Urine filter membrane photographed through a 4× microscope objective. Field of view: about 1.5 mm wide and 1.1 mm high.
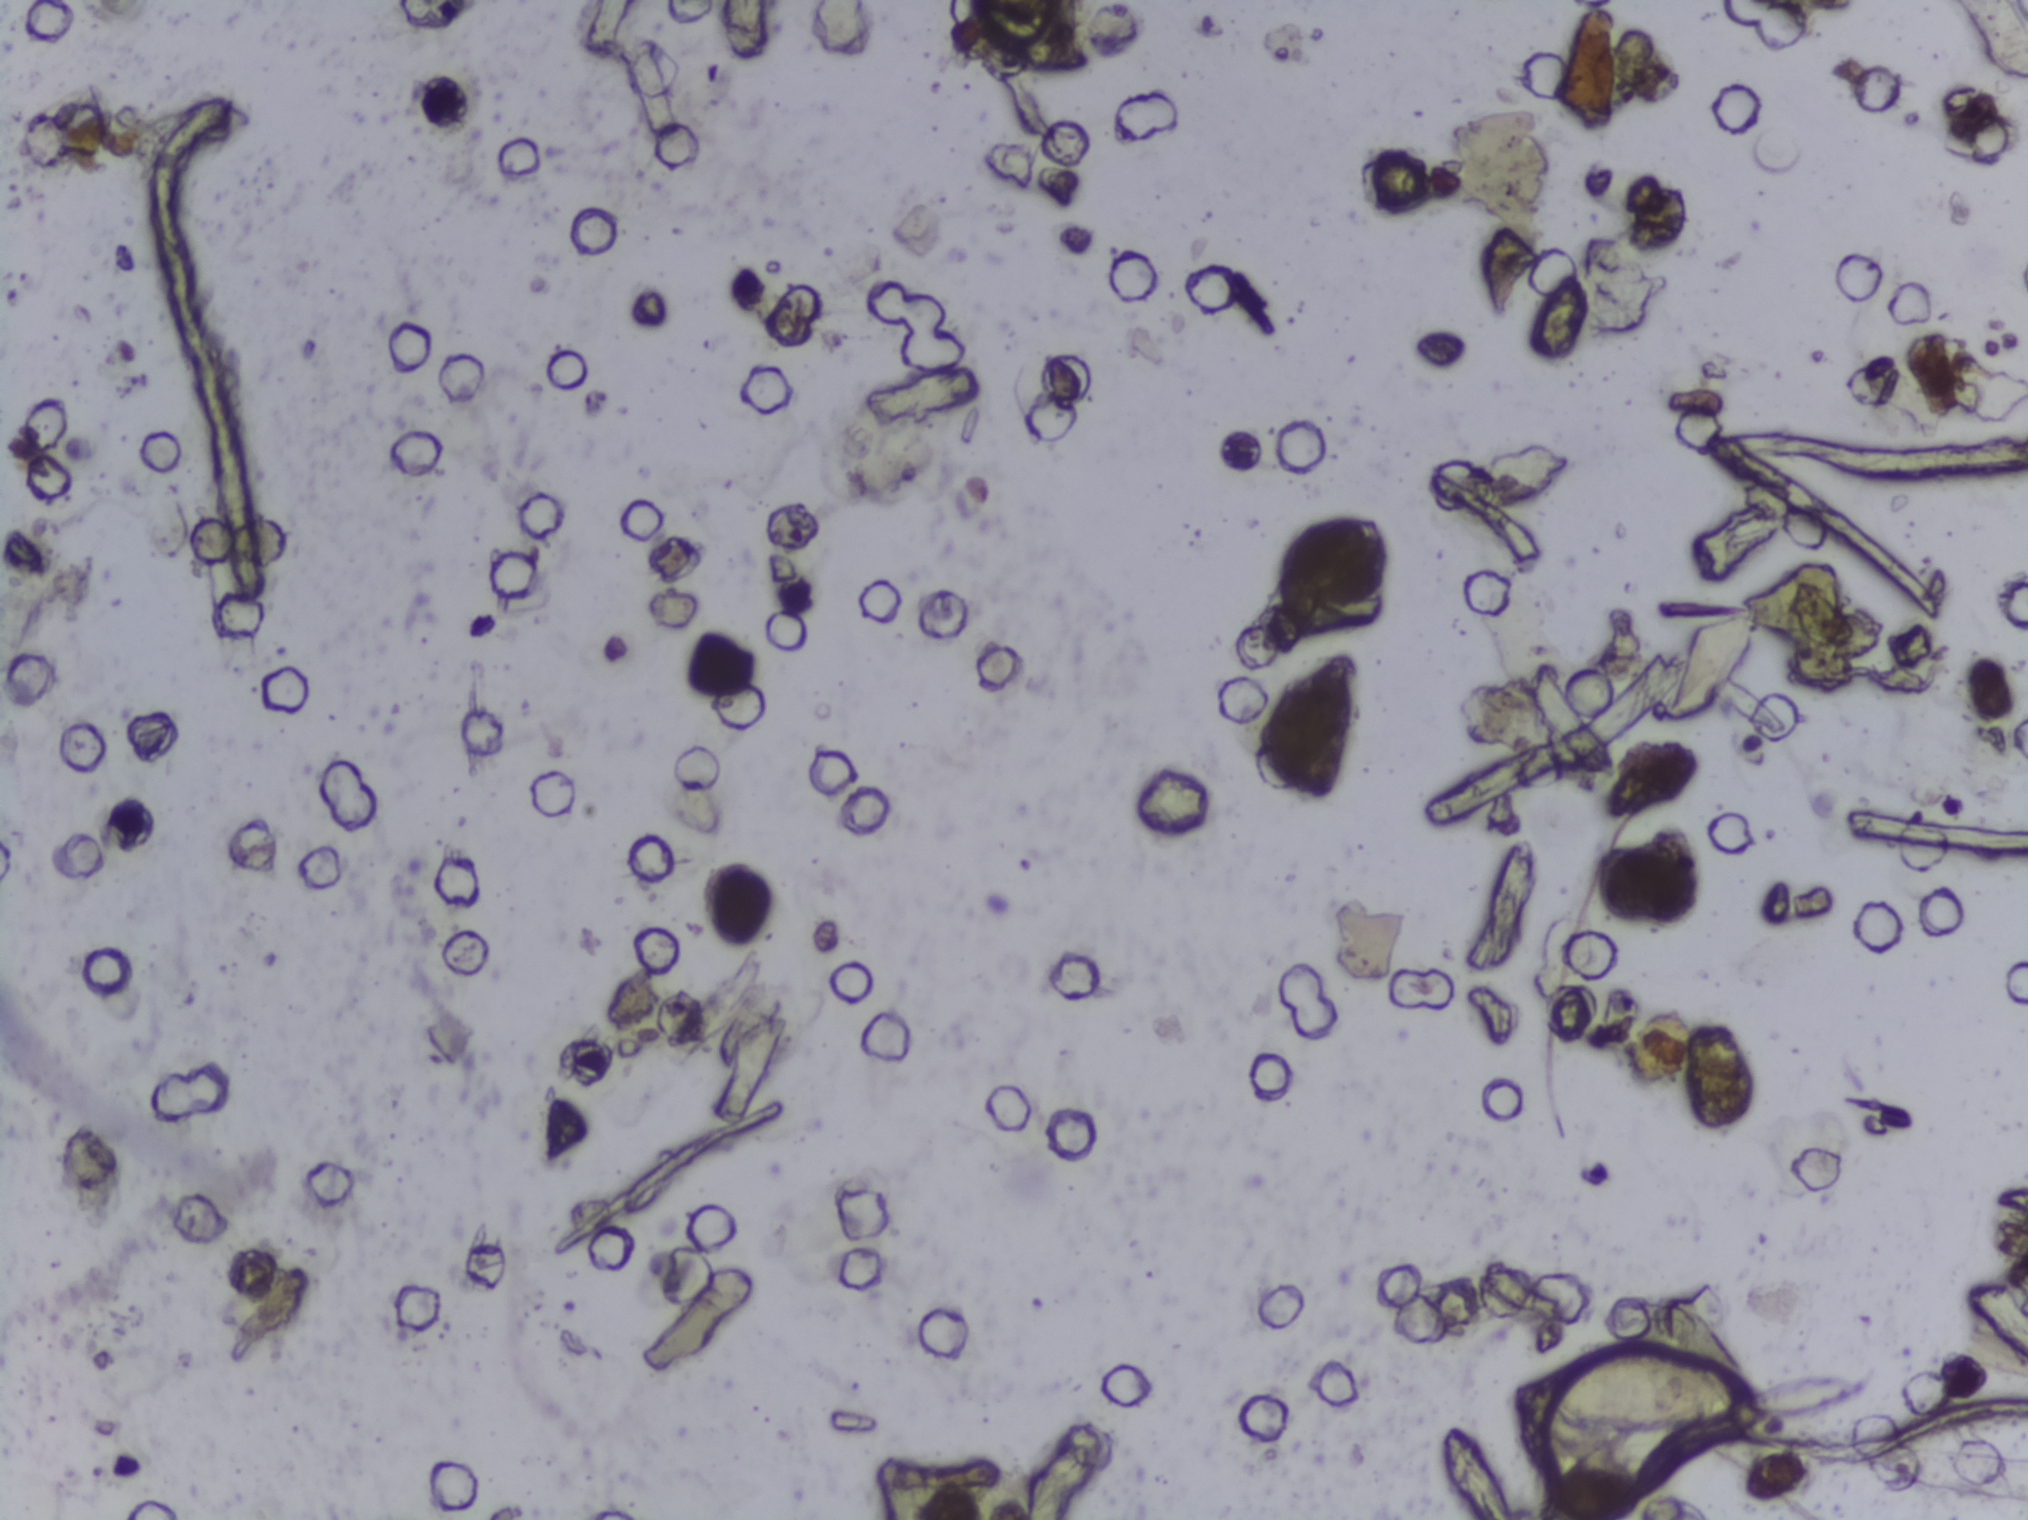
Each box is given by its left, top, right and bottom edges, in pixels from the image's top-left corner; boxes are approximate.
Schistosoma eggs, outlined areas: (left=1537, top=1346, right=1744, bottom=1512). An outlined area can hold more than one egg.